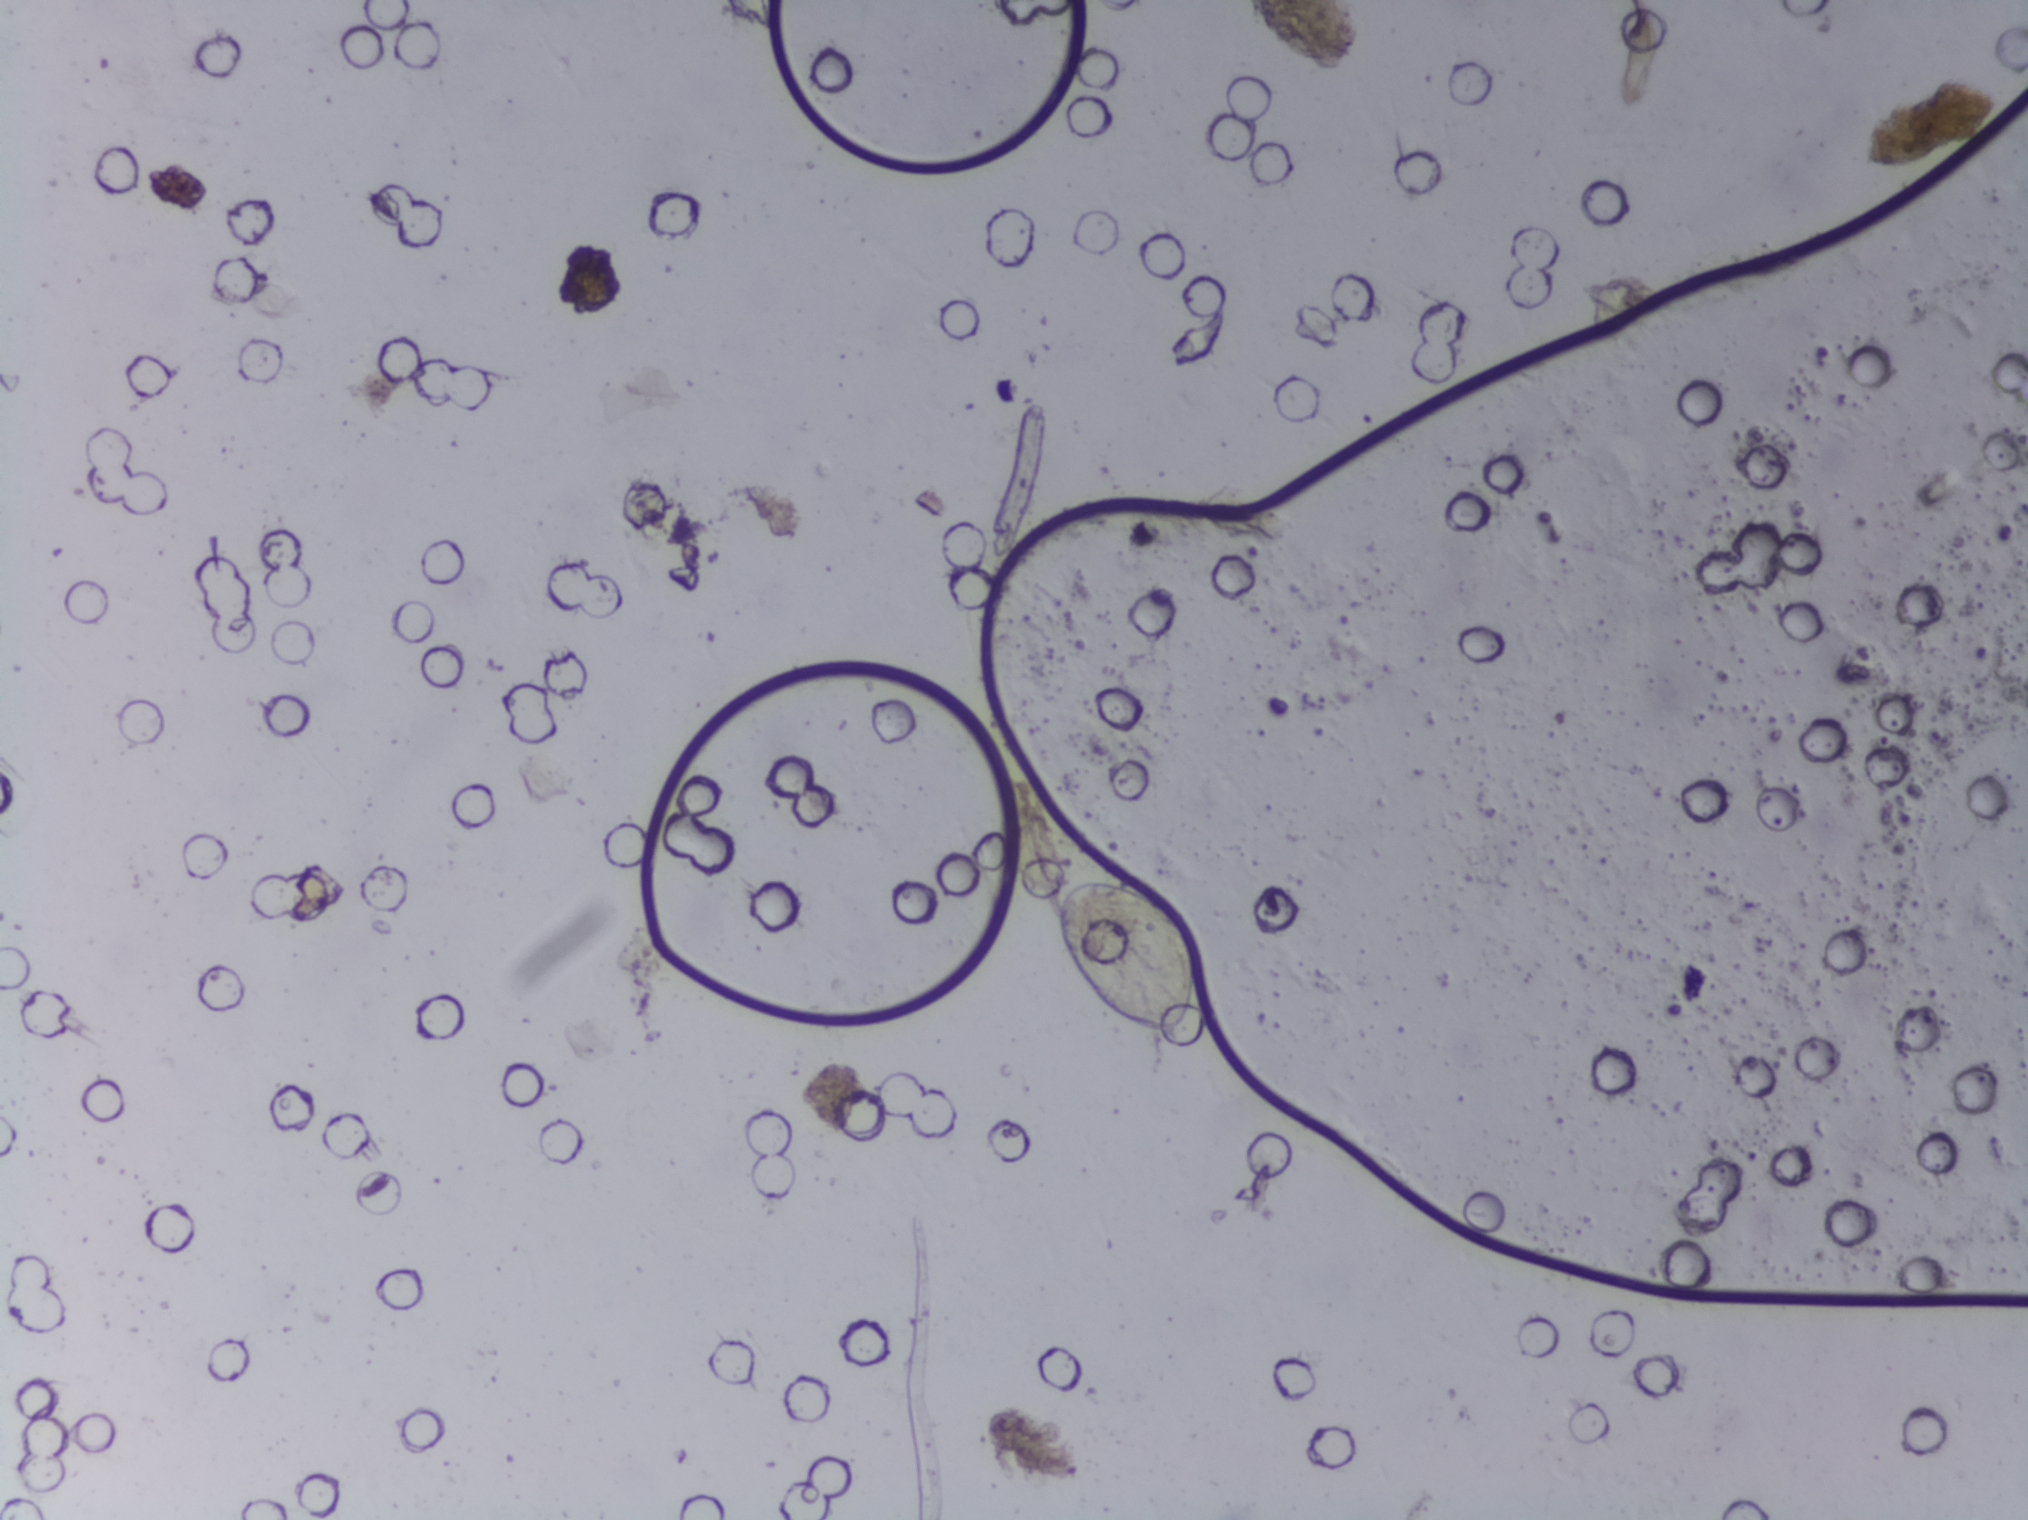
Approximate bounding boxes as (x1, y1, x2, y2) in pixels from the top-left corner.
The expert annotation outlines Schistosoma eggs at (1056, 878, 1194, 1043). Eggs that touch can end up inside the same outlined area.
Urine filter membrane photographed through a 4× microscope objective.